Photomicrograph of a urine filtration membrane, 4× objective.
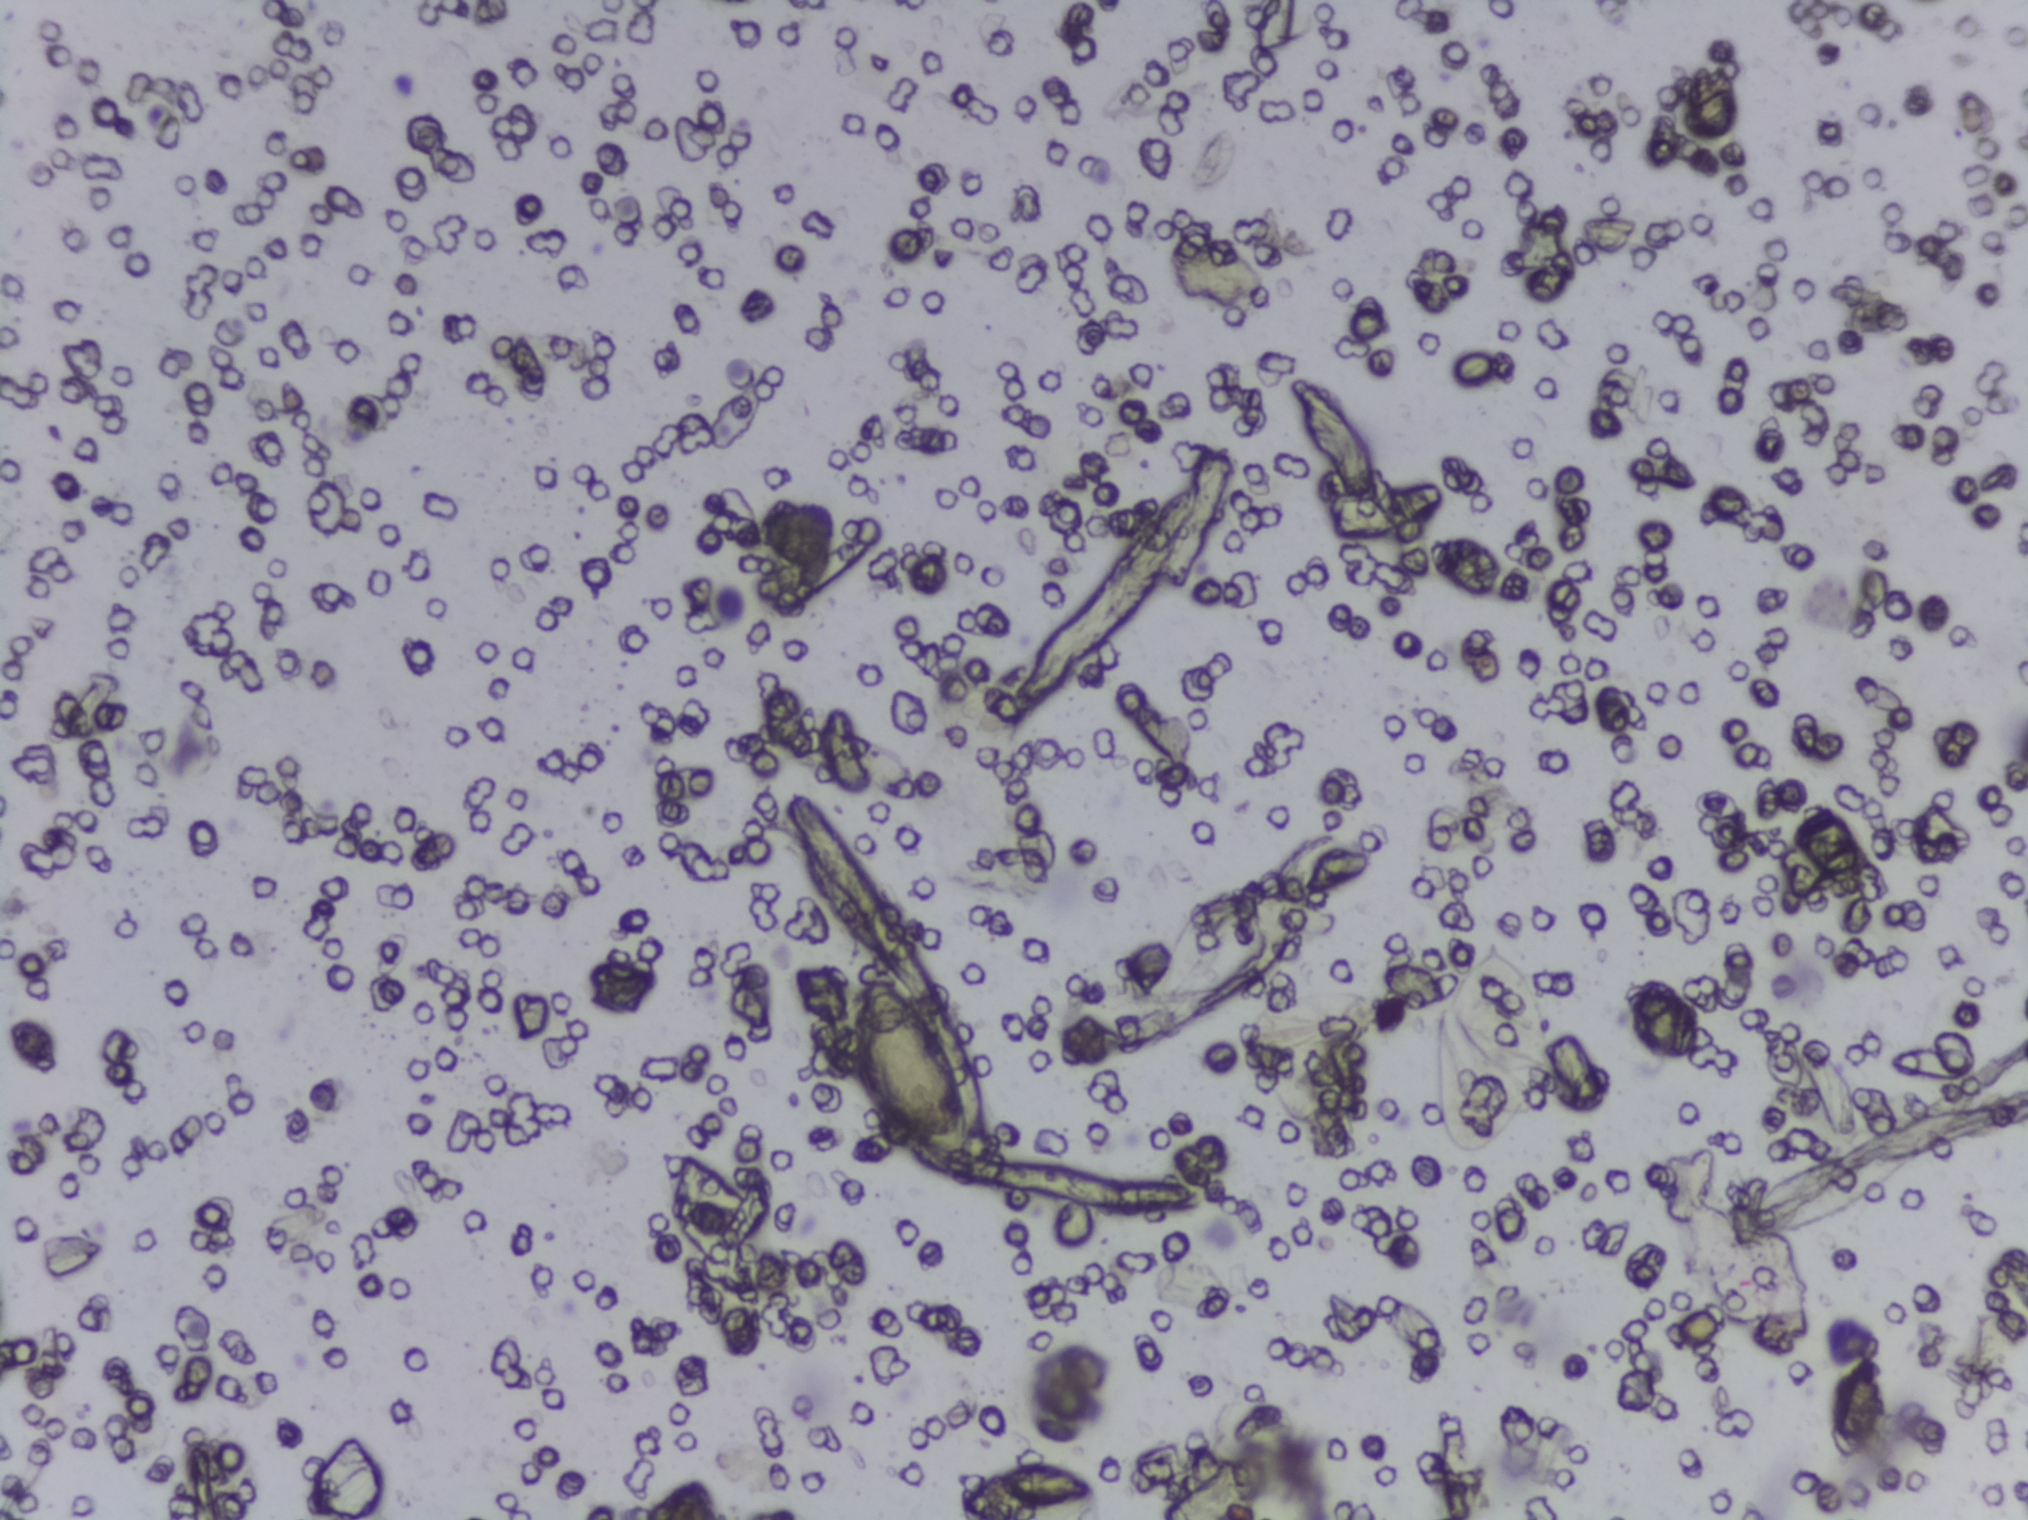
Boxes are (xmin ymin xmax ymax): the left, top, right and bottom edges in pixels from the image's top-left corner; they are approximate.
Four areas of this image are outlined as Schistosoma eggs, from left to right: (xmin=851 ymin=970 xmax=967 ymax=1153); (xmin=961 ymin=1467 xmax=1093 ymax=1519) (reaching the bottom edge of the frame); (xmin=1238 ymin=990 xmax=1383 ymax=1072); (xmin=1433 ymin=938 xmax=1551 ymax=1165). An outlined area can hold more than one egg.